Microscope photograph (4× objective) of a membrane that a urine sample was filtered through. The field of view is about 1.5 mm × 1.1 mm.
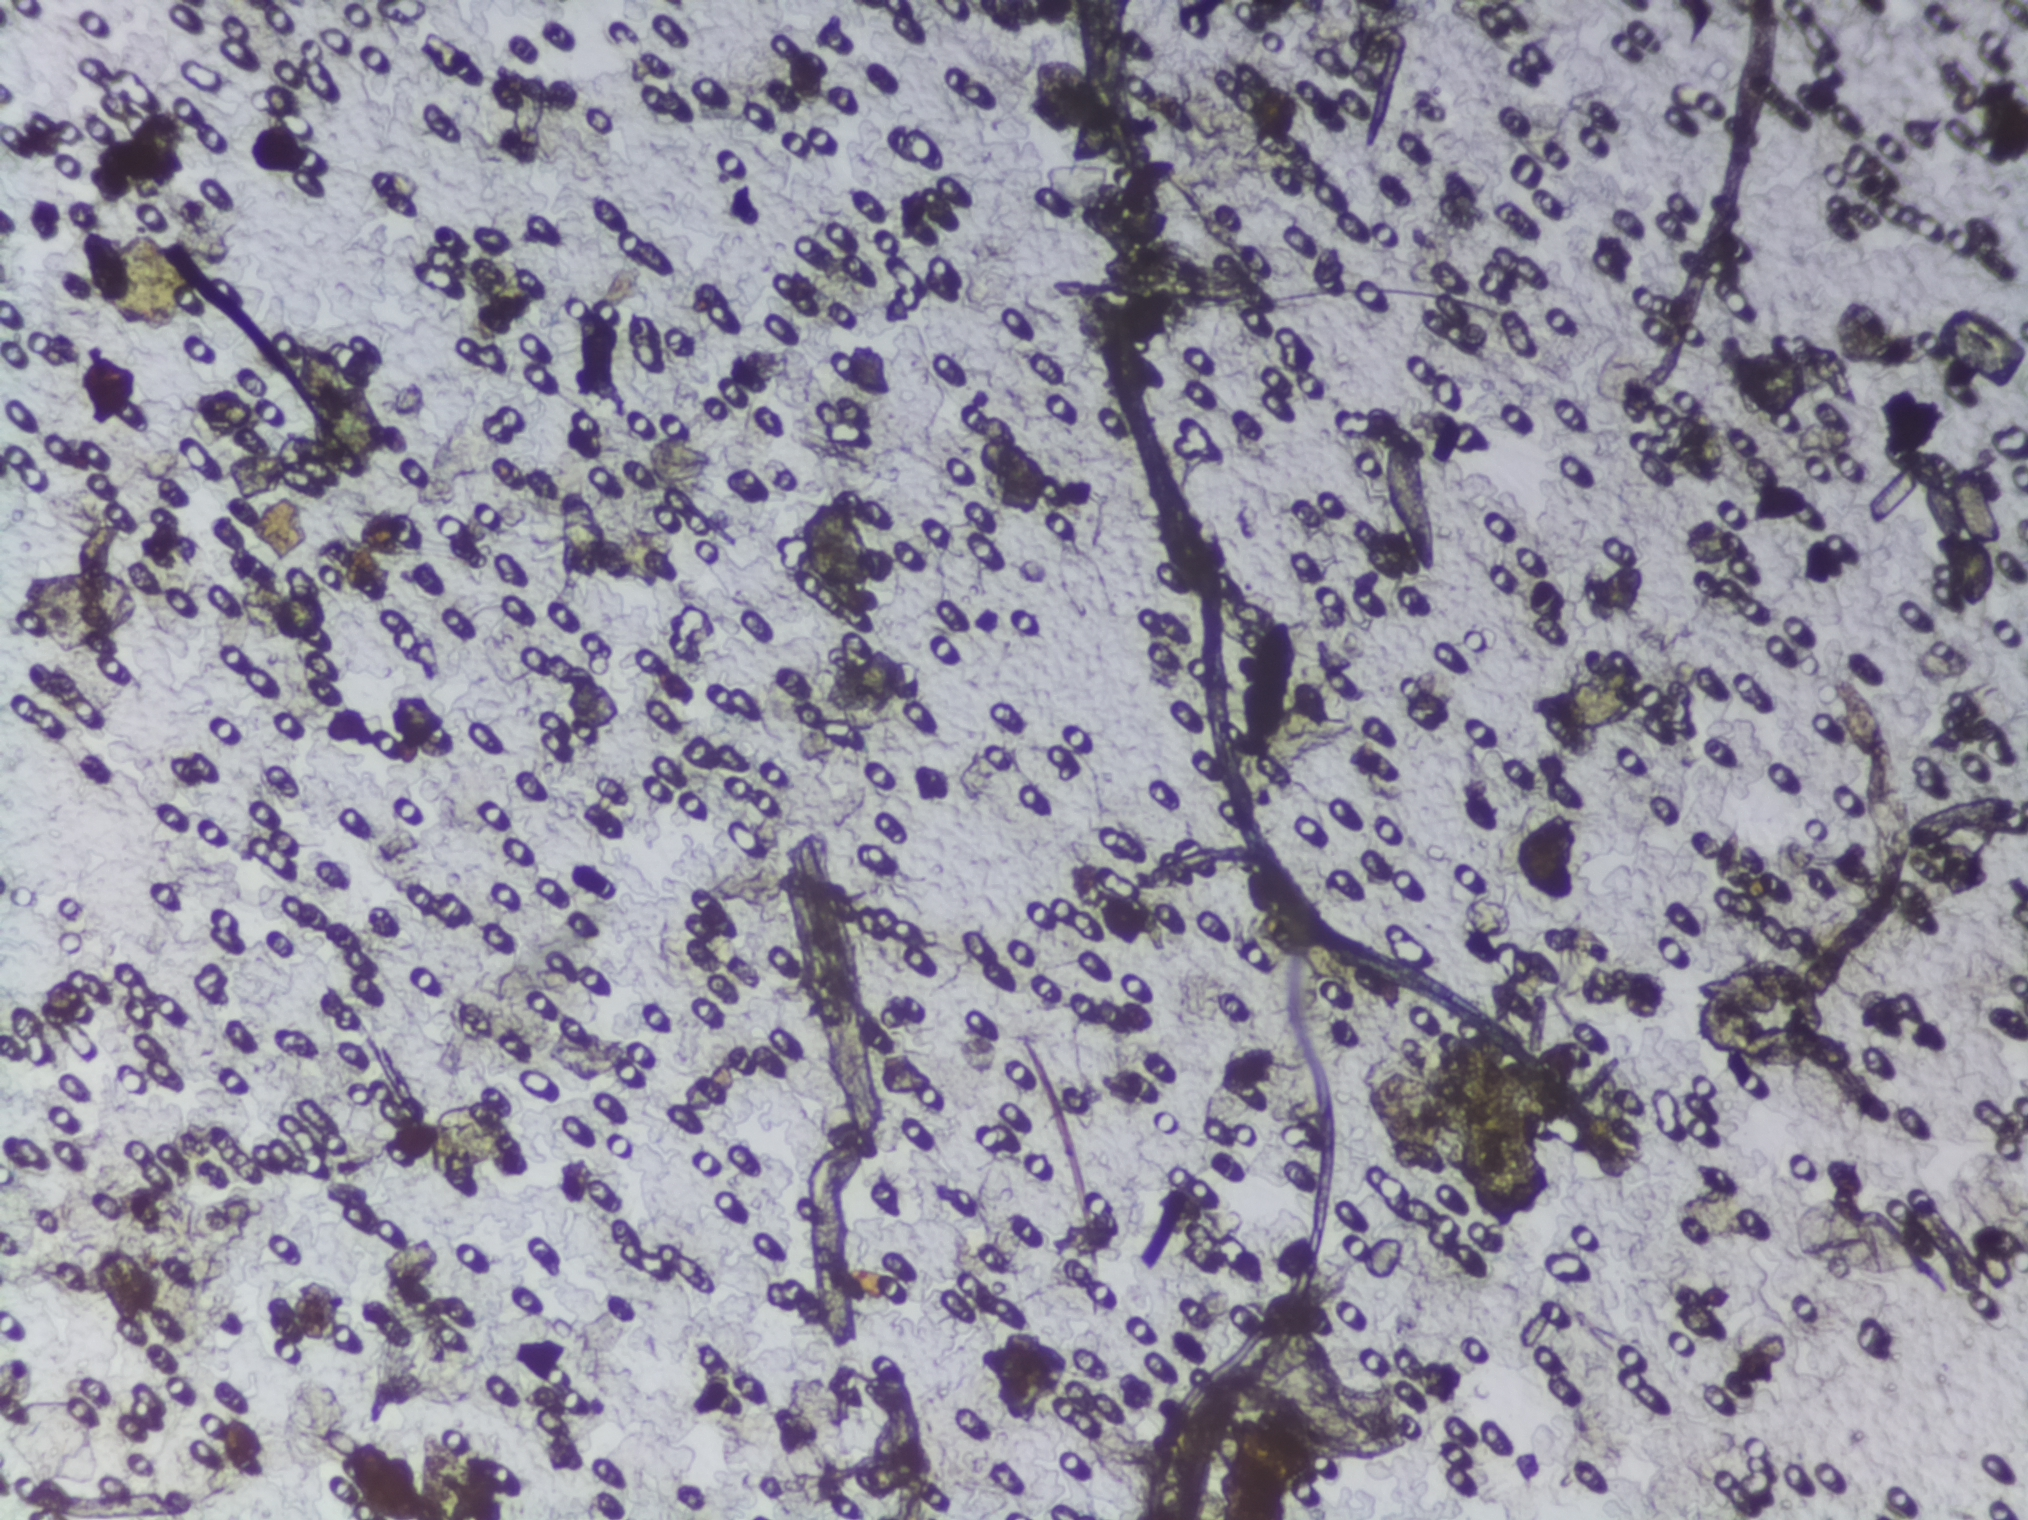
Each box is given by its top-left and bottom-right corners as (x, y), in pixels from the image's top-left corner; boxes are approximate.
Schistosoma eggs: none outlined.